Urine filtration membrane under a 4× objective, photographed by an automated digital microscope.
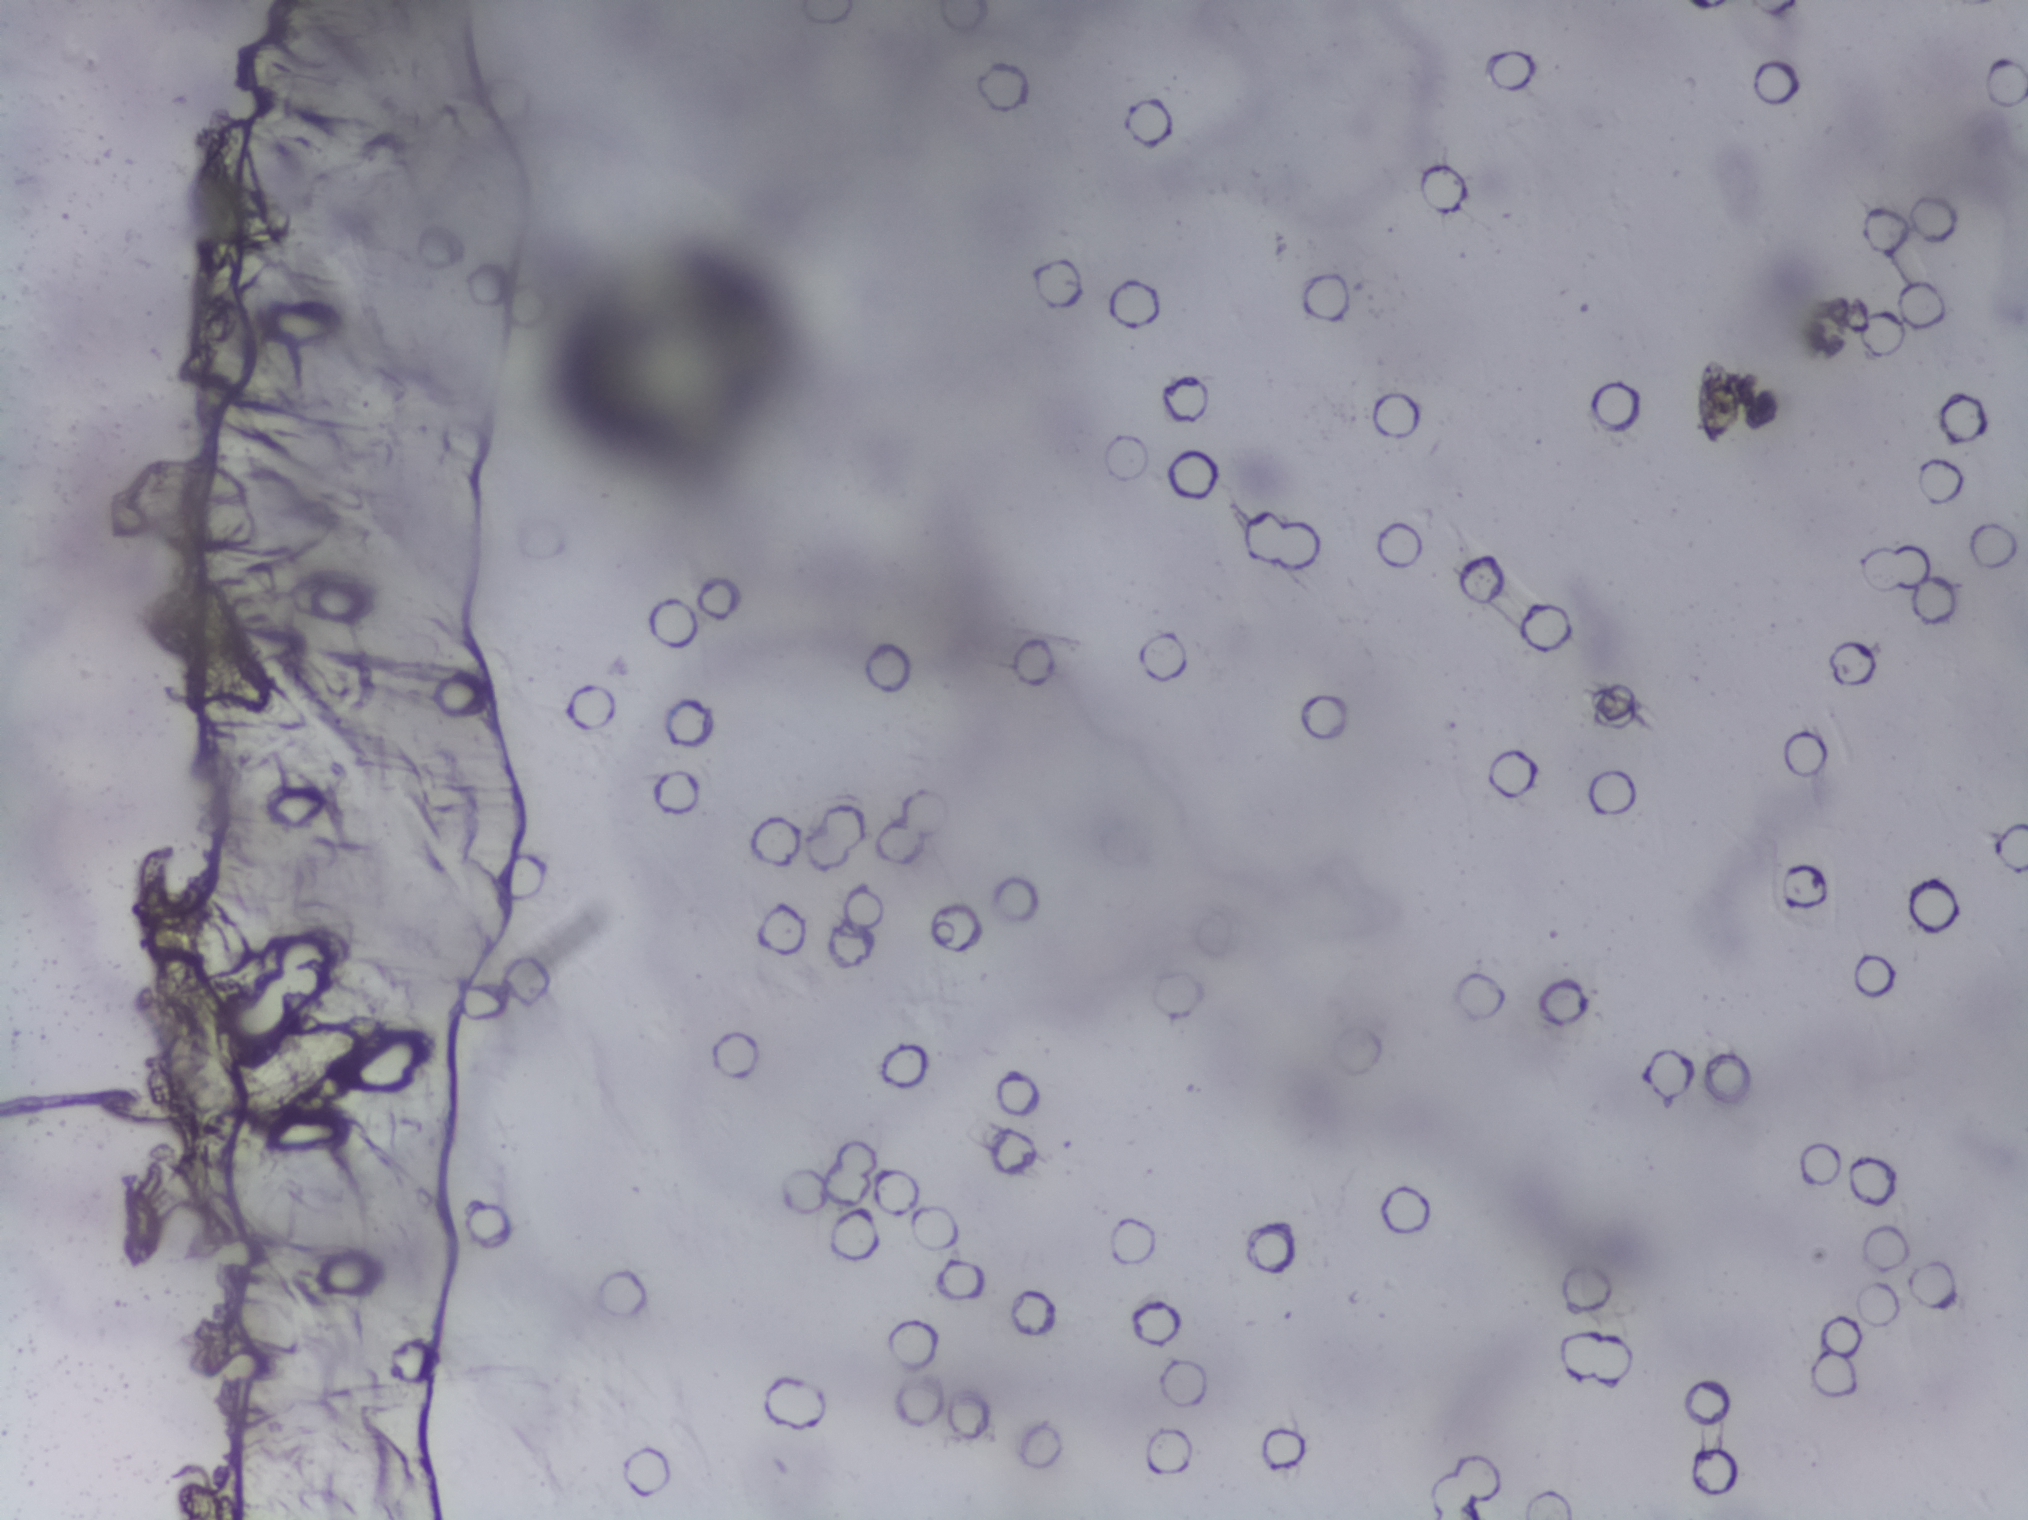
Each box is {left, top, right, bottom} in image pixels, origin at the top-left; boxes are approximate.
No Schistosoma egg is outlined in this image's expert annotation.